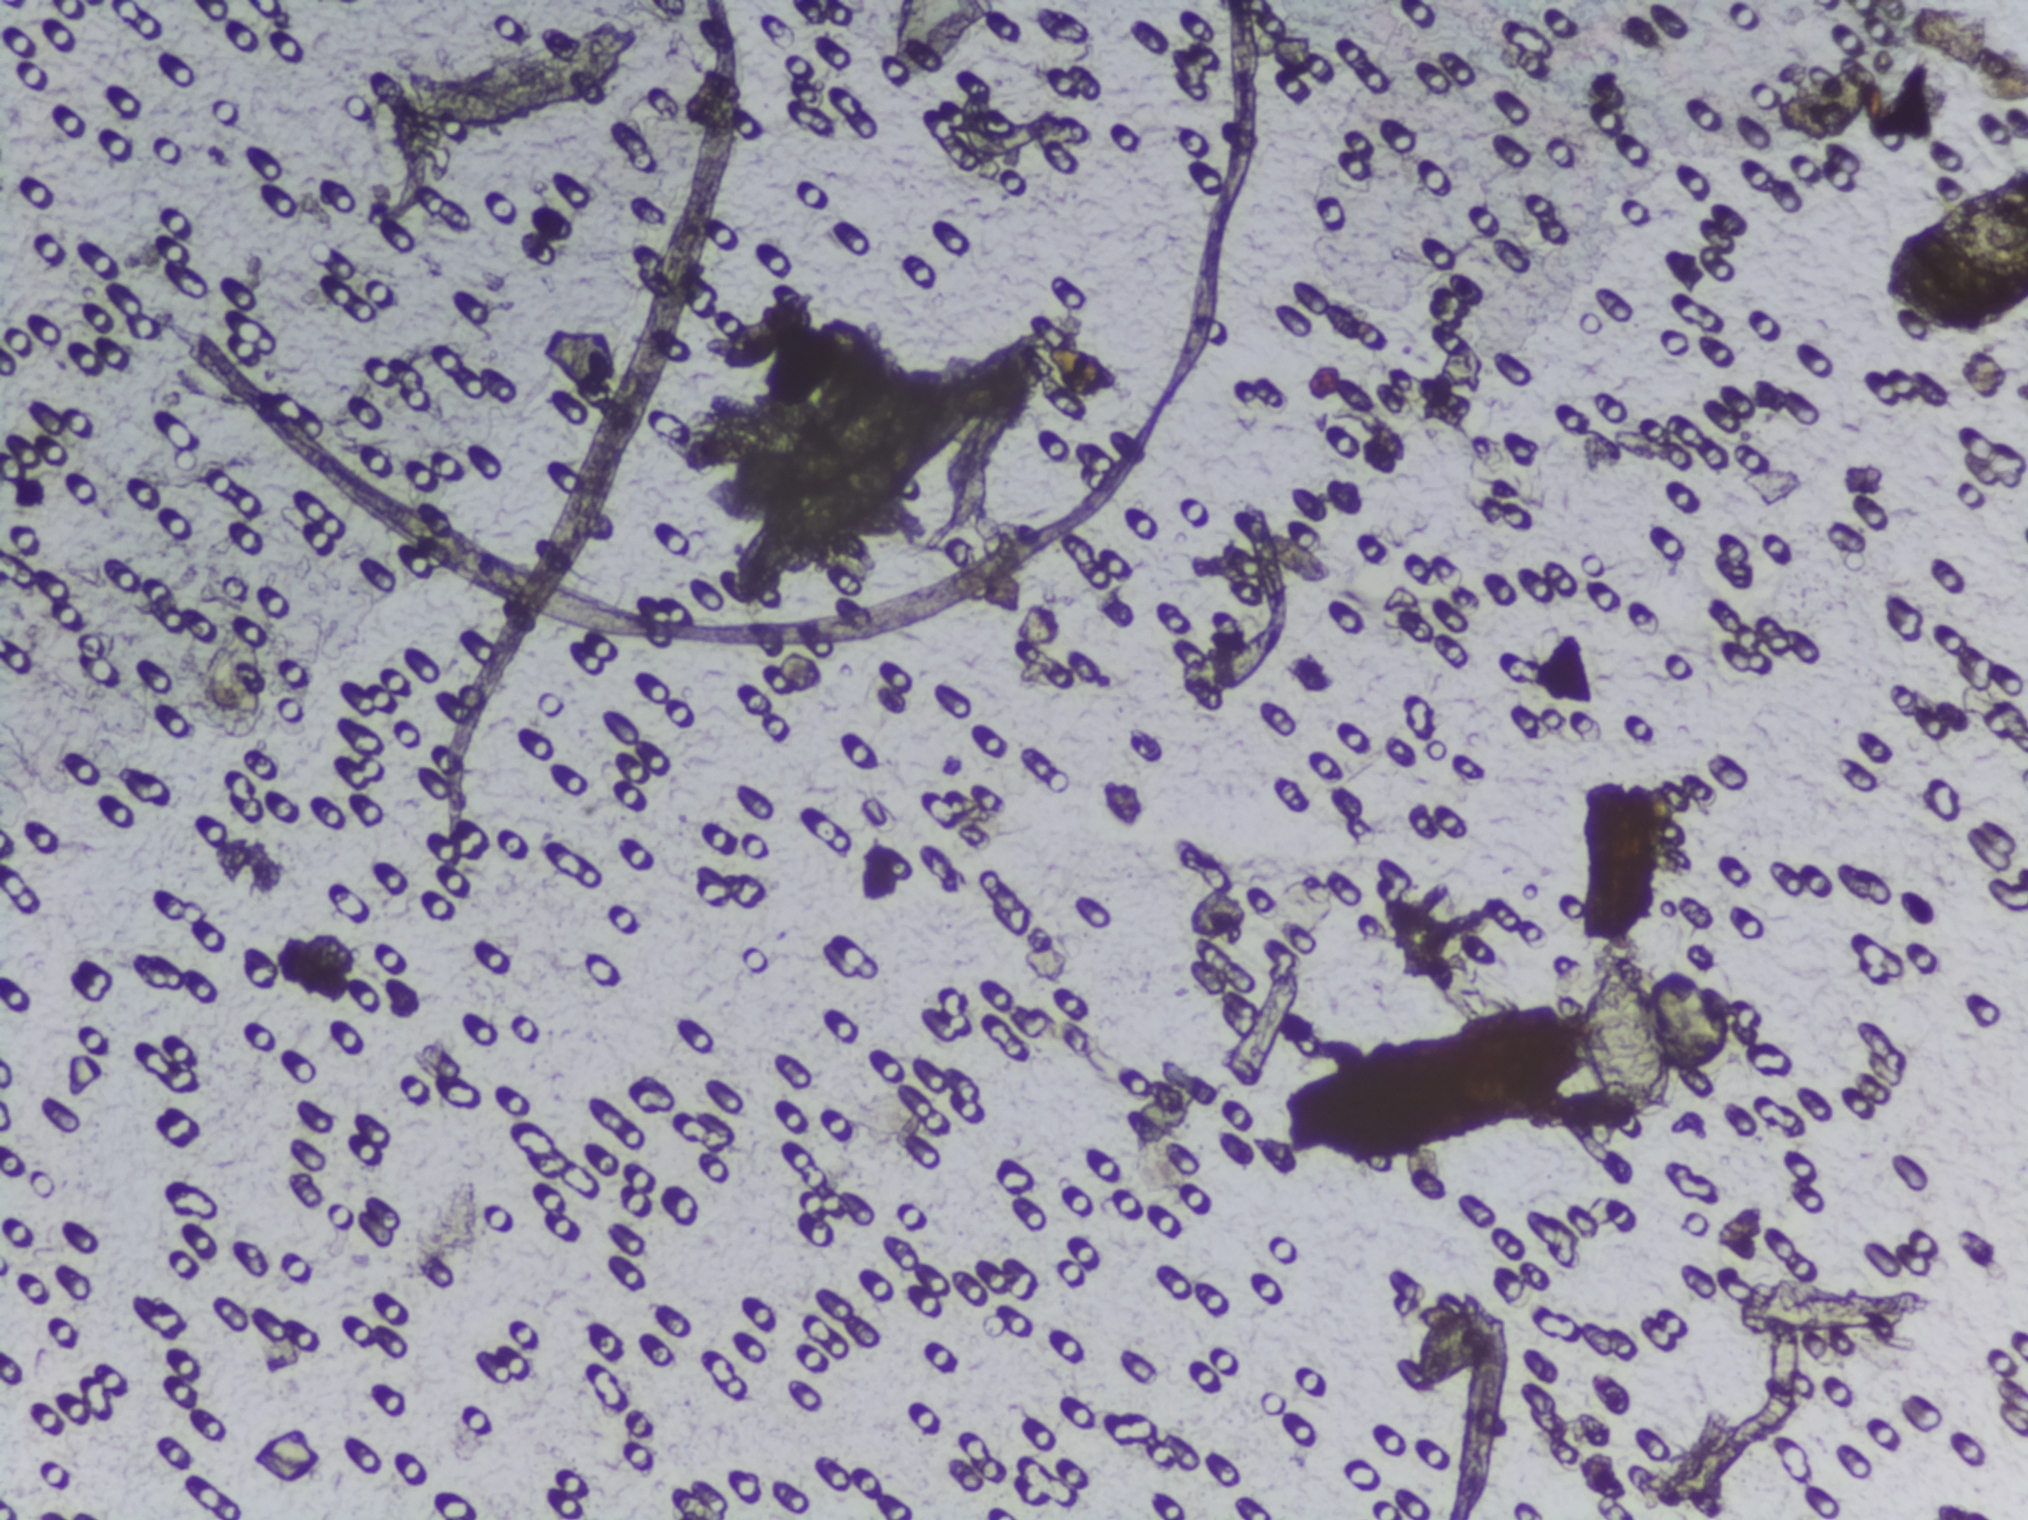
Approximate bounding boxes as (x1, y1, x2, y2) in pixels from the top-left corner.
Two areas of this image are outlined as Schistosoma eggs, from left to right: (880, 0, 997, 84) (reaching the top edge of the frame) and (1575, 934, 1688, 1138). Eggs that touch can end up inside the same outlined area.
Urine filter membrane photographed through a 4× microscope objective.